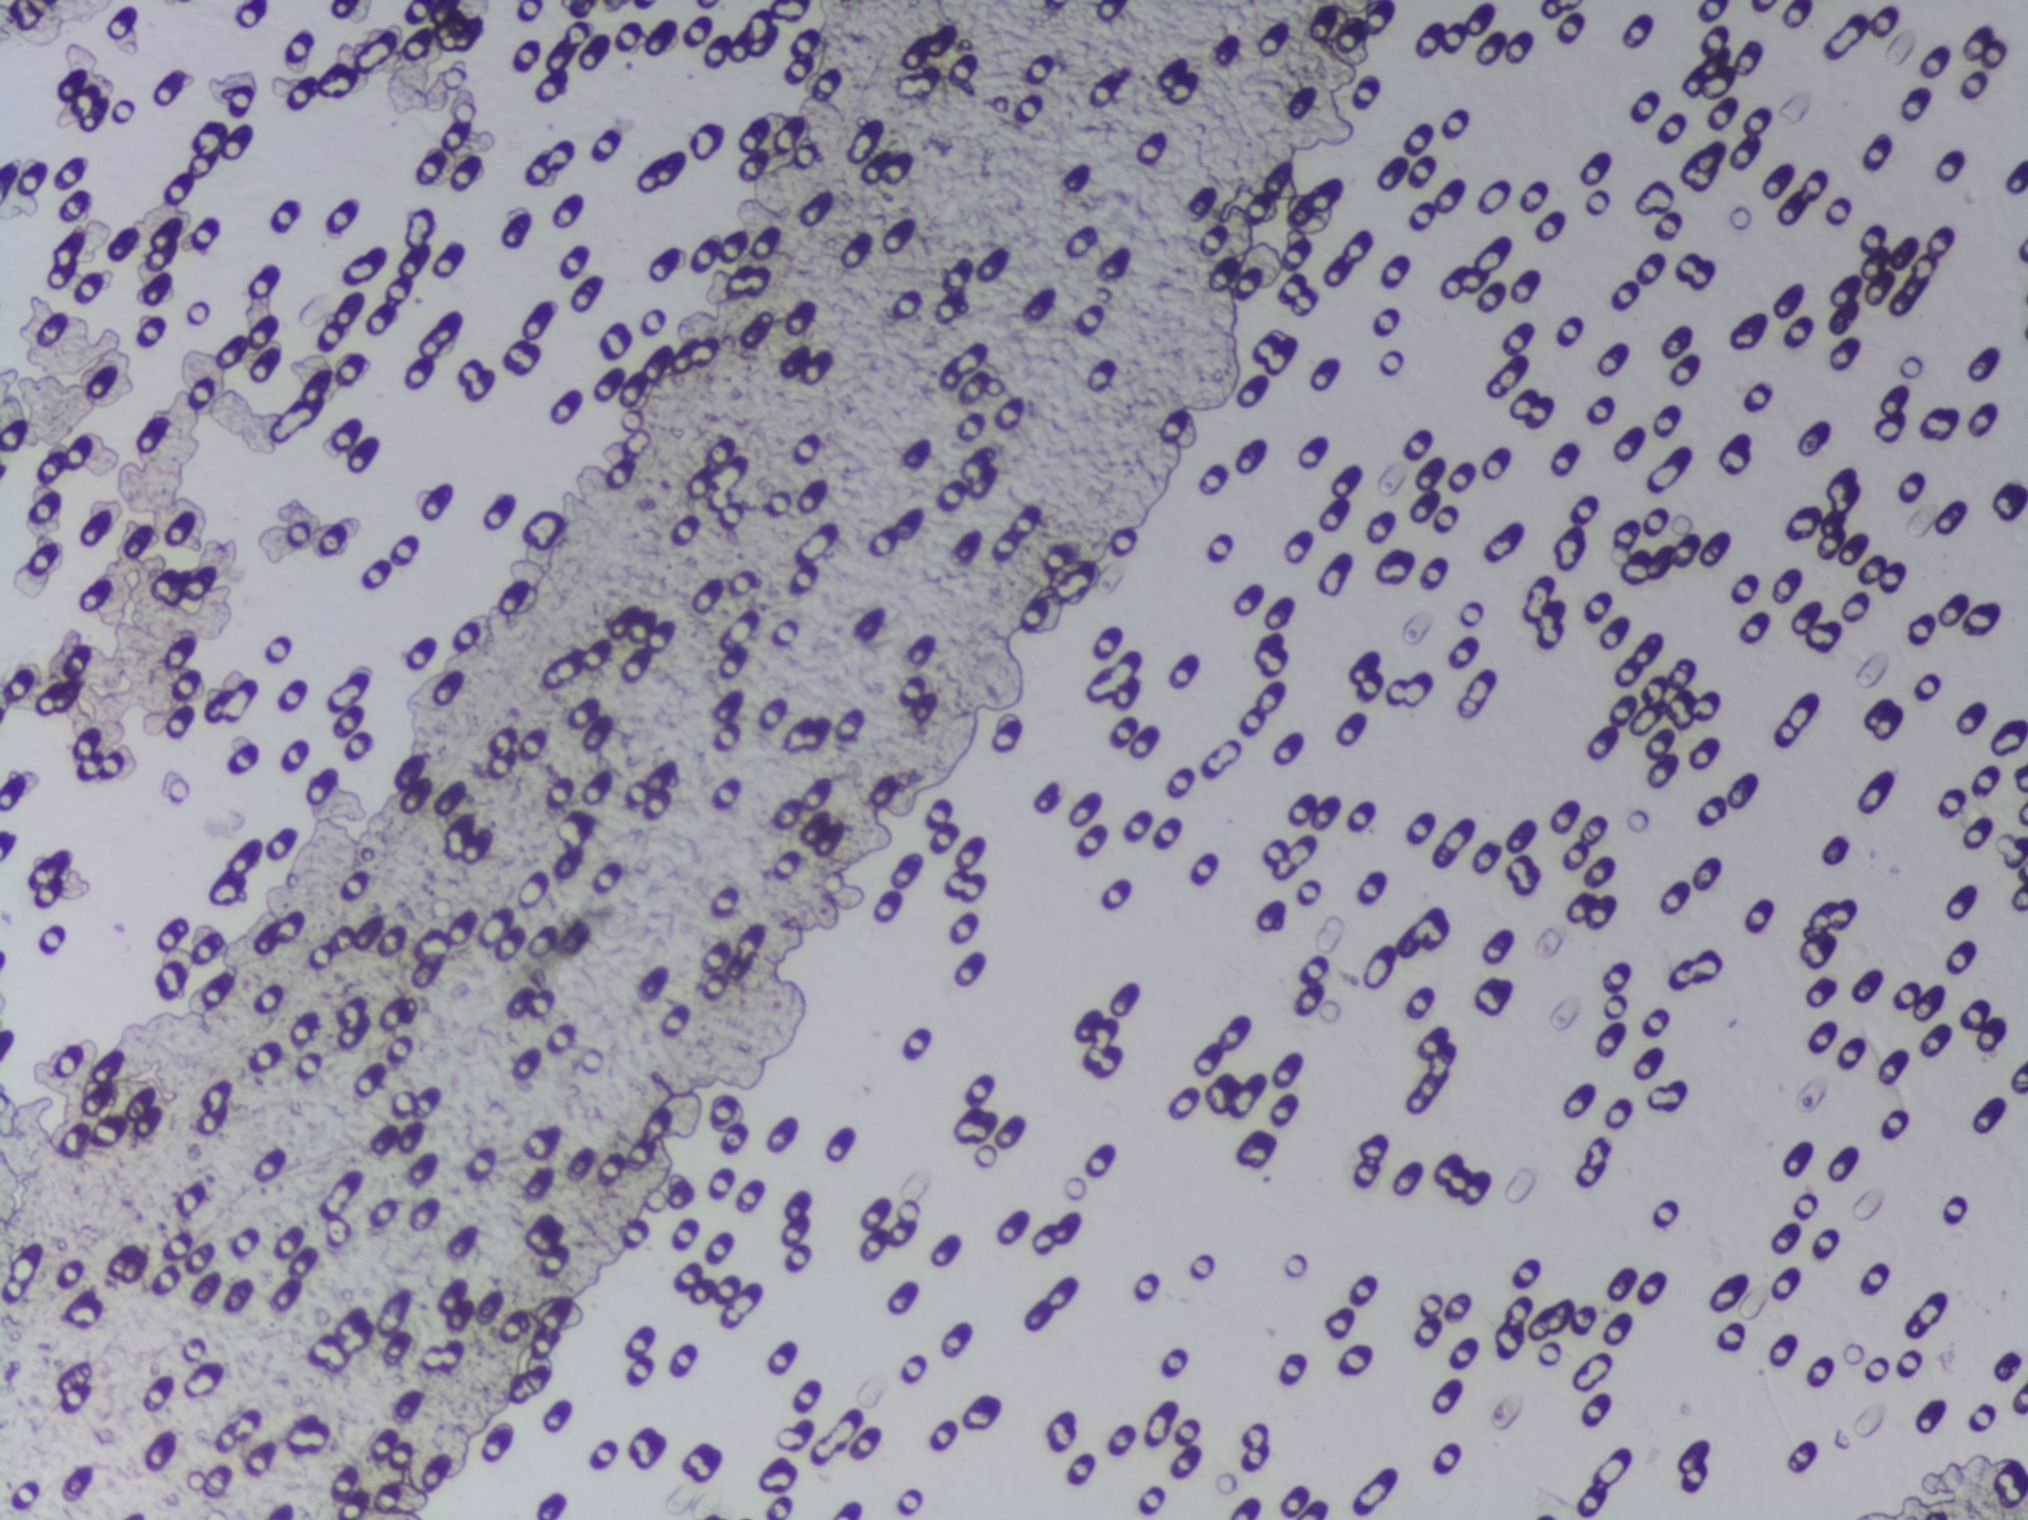
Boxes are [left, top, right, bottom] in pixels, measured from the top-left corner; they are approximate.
Schistosoma eggs: none outlined.
Photograph from an automated digital microscope: urine filter membrane, 4× objective. The field of view is about 1.5 mm × 1.1 mm.